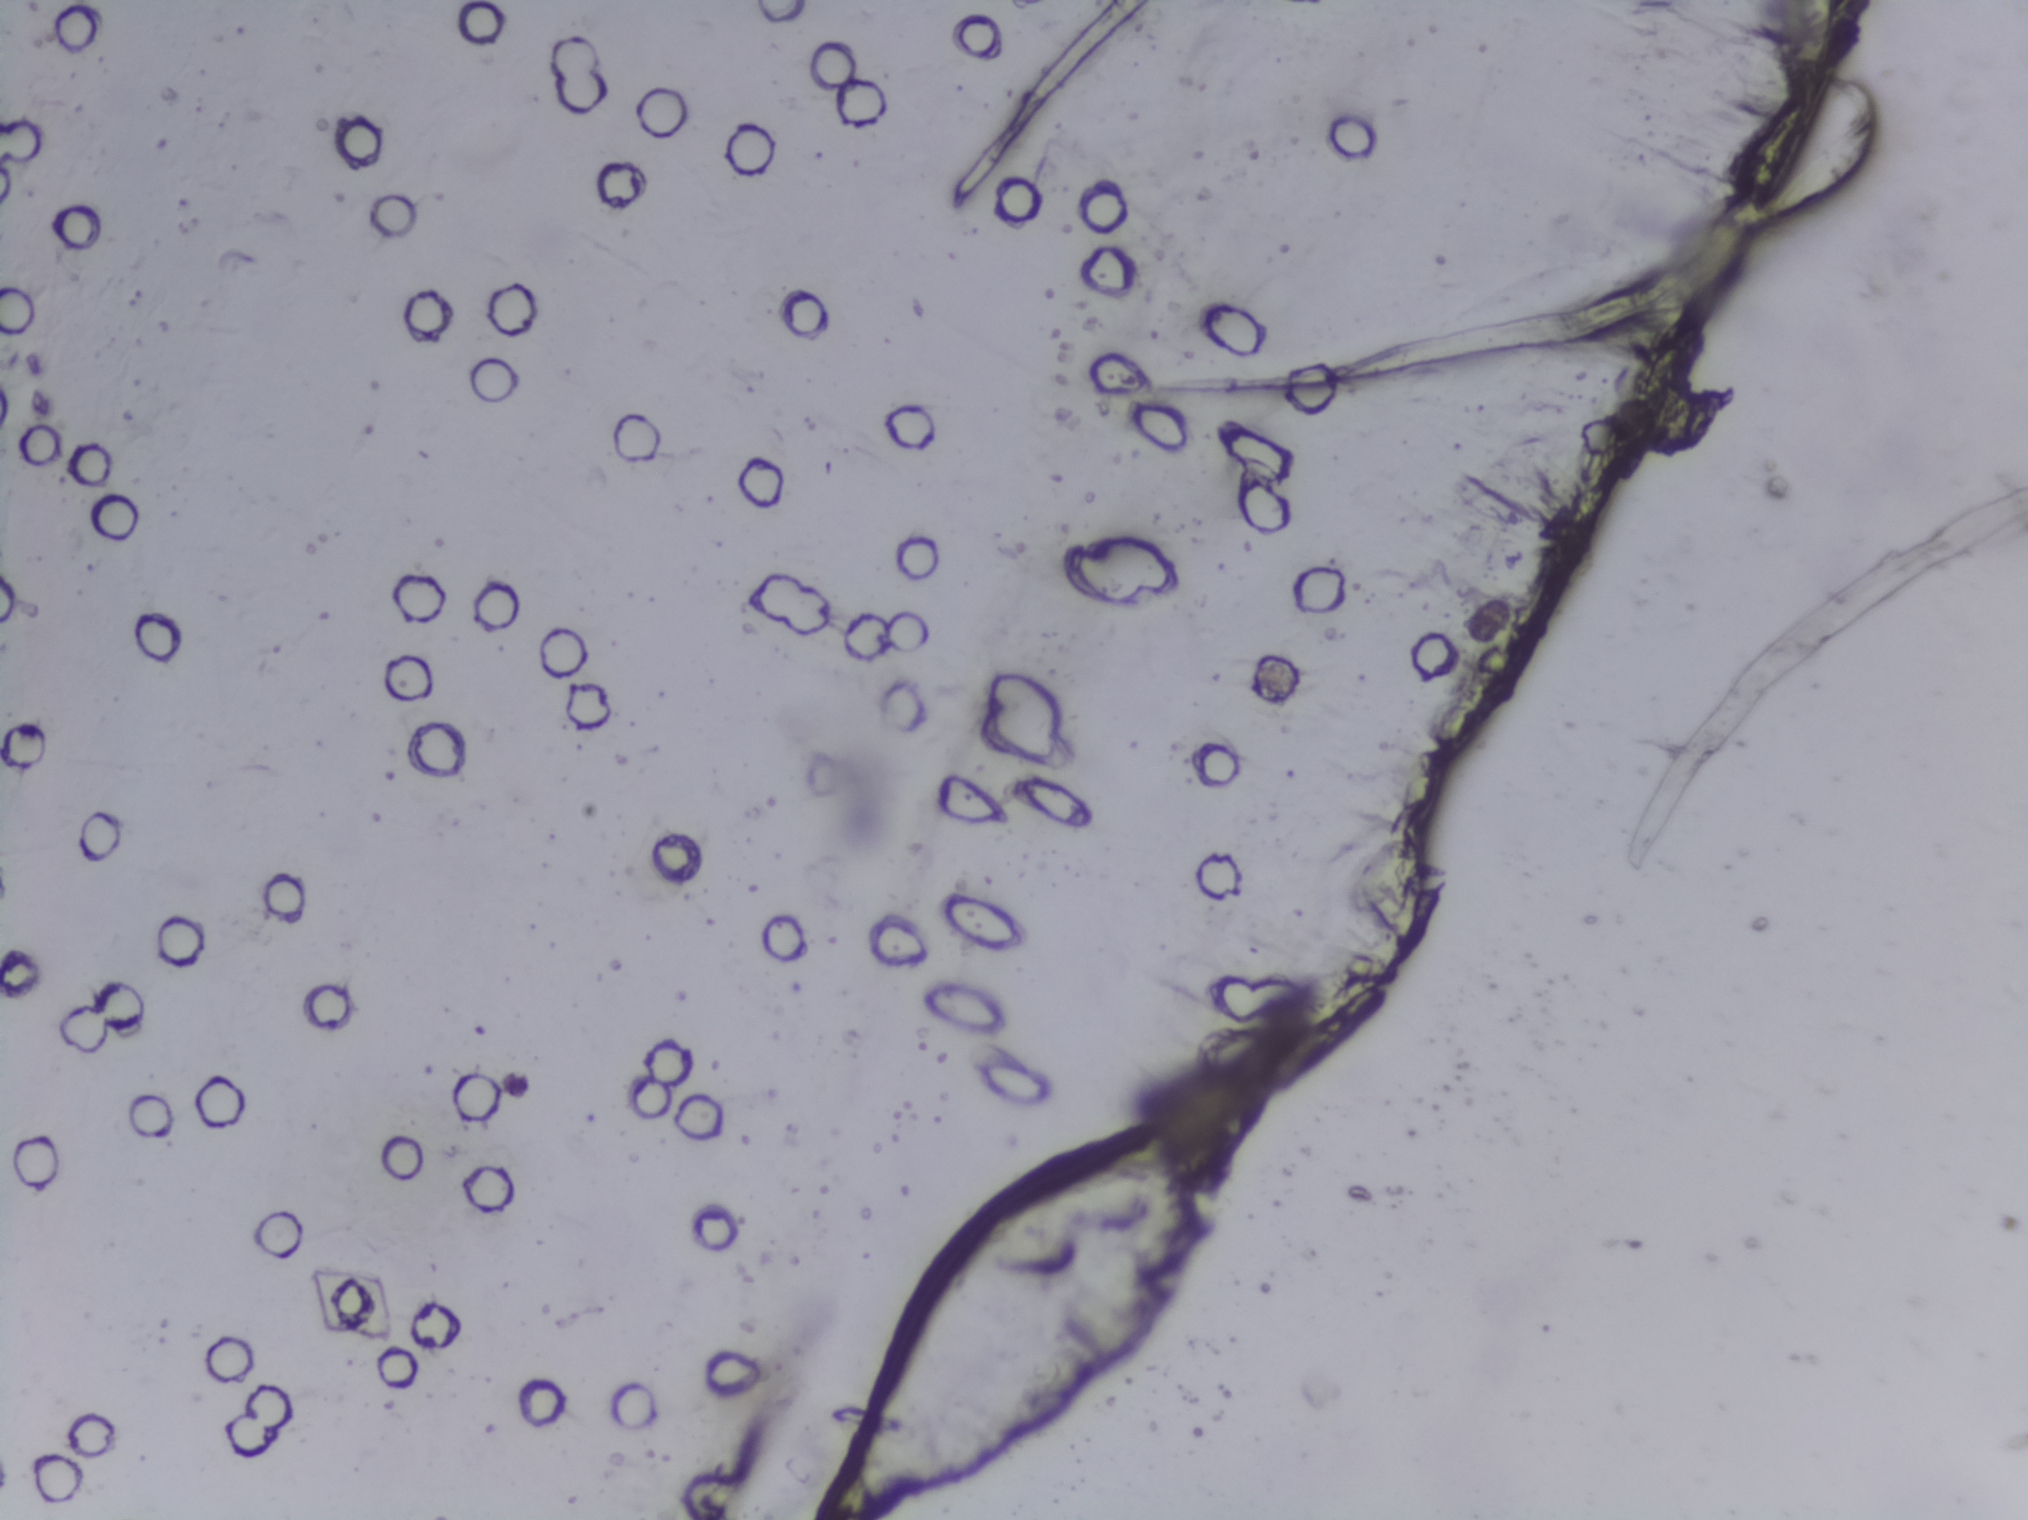
Urine filter membrane photographed through a 4× microscope objective.
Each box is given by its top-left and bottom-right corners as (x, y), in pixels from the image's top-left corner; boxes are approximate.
The expert annotation outlines no Schistosoma egg in this image.